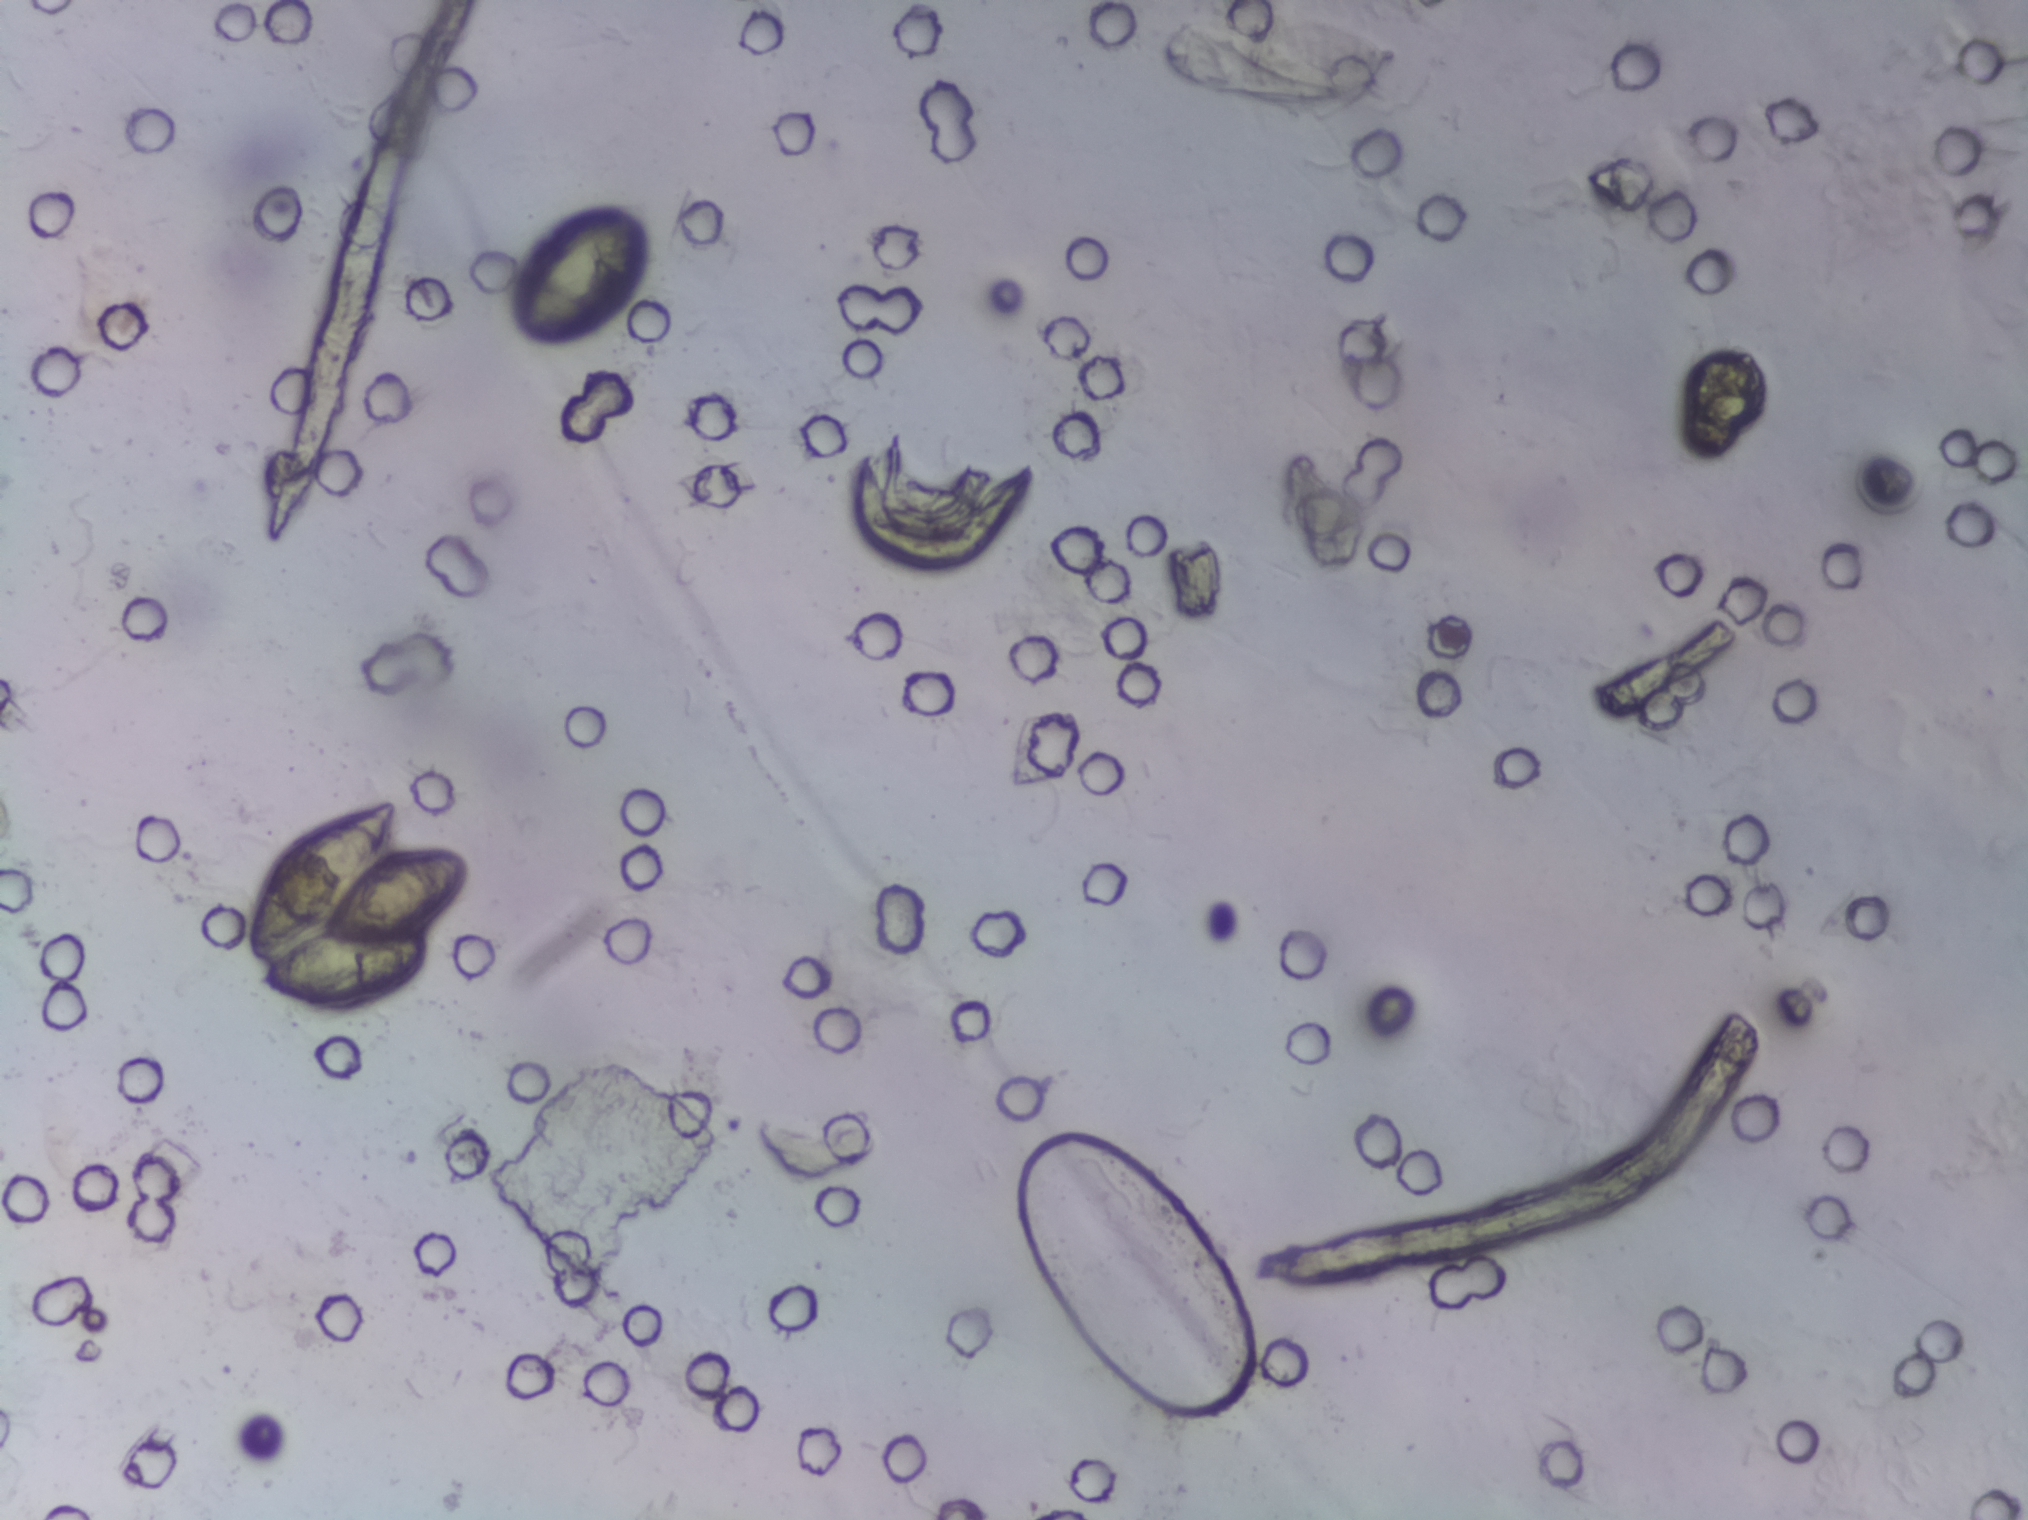
Photomicrograph of a urine filtration membrane, 4× objective. Field of view: about 1.5 mm wide and 1.1 mm high.
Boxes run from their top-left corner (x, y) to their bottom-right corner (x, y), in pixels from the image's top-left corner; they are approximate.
Schistosoma egg areas, outlined: (245, 796) to (471, 1018); (517, 201) to (648, 350); (1157, 5) to (1399, 115). An outlined area can hold more than one egg.